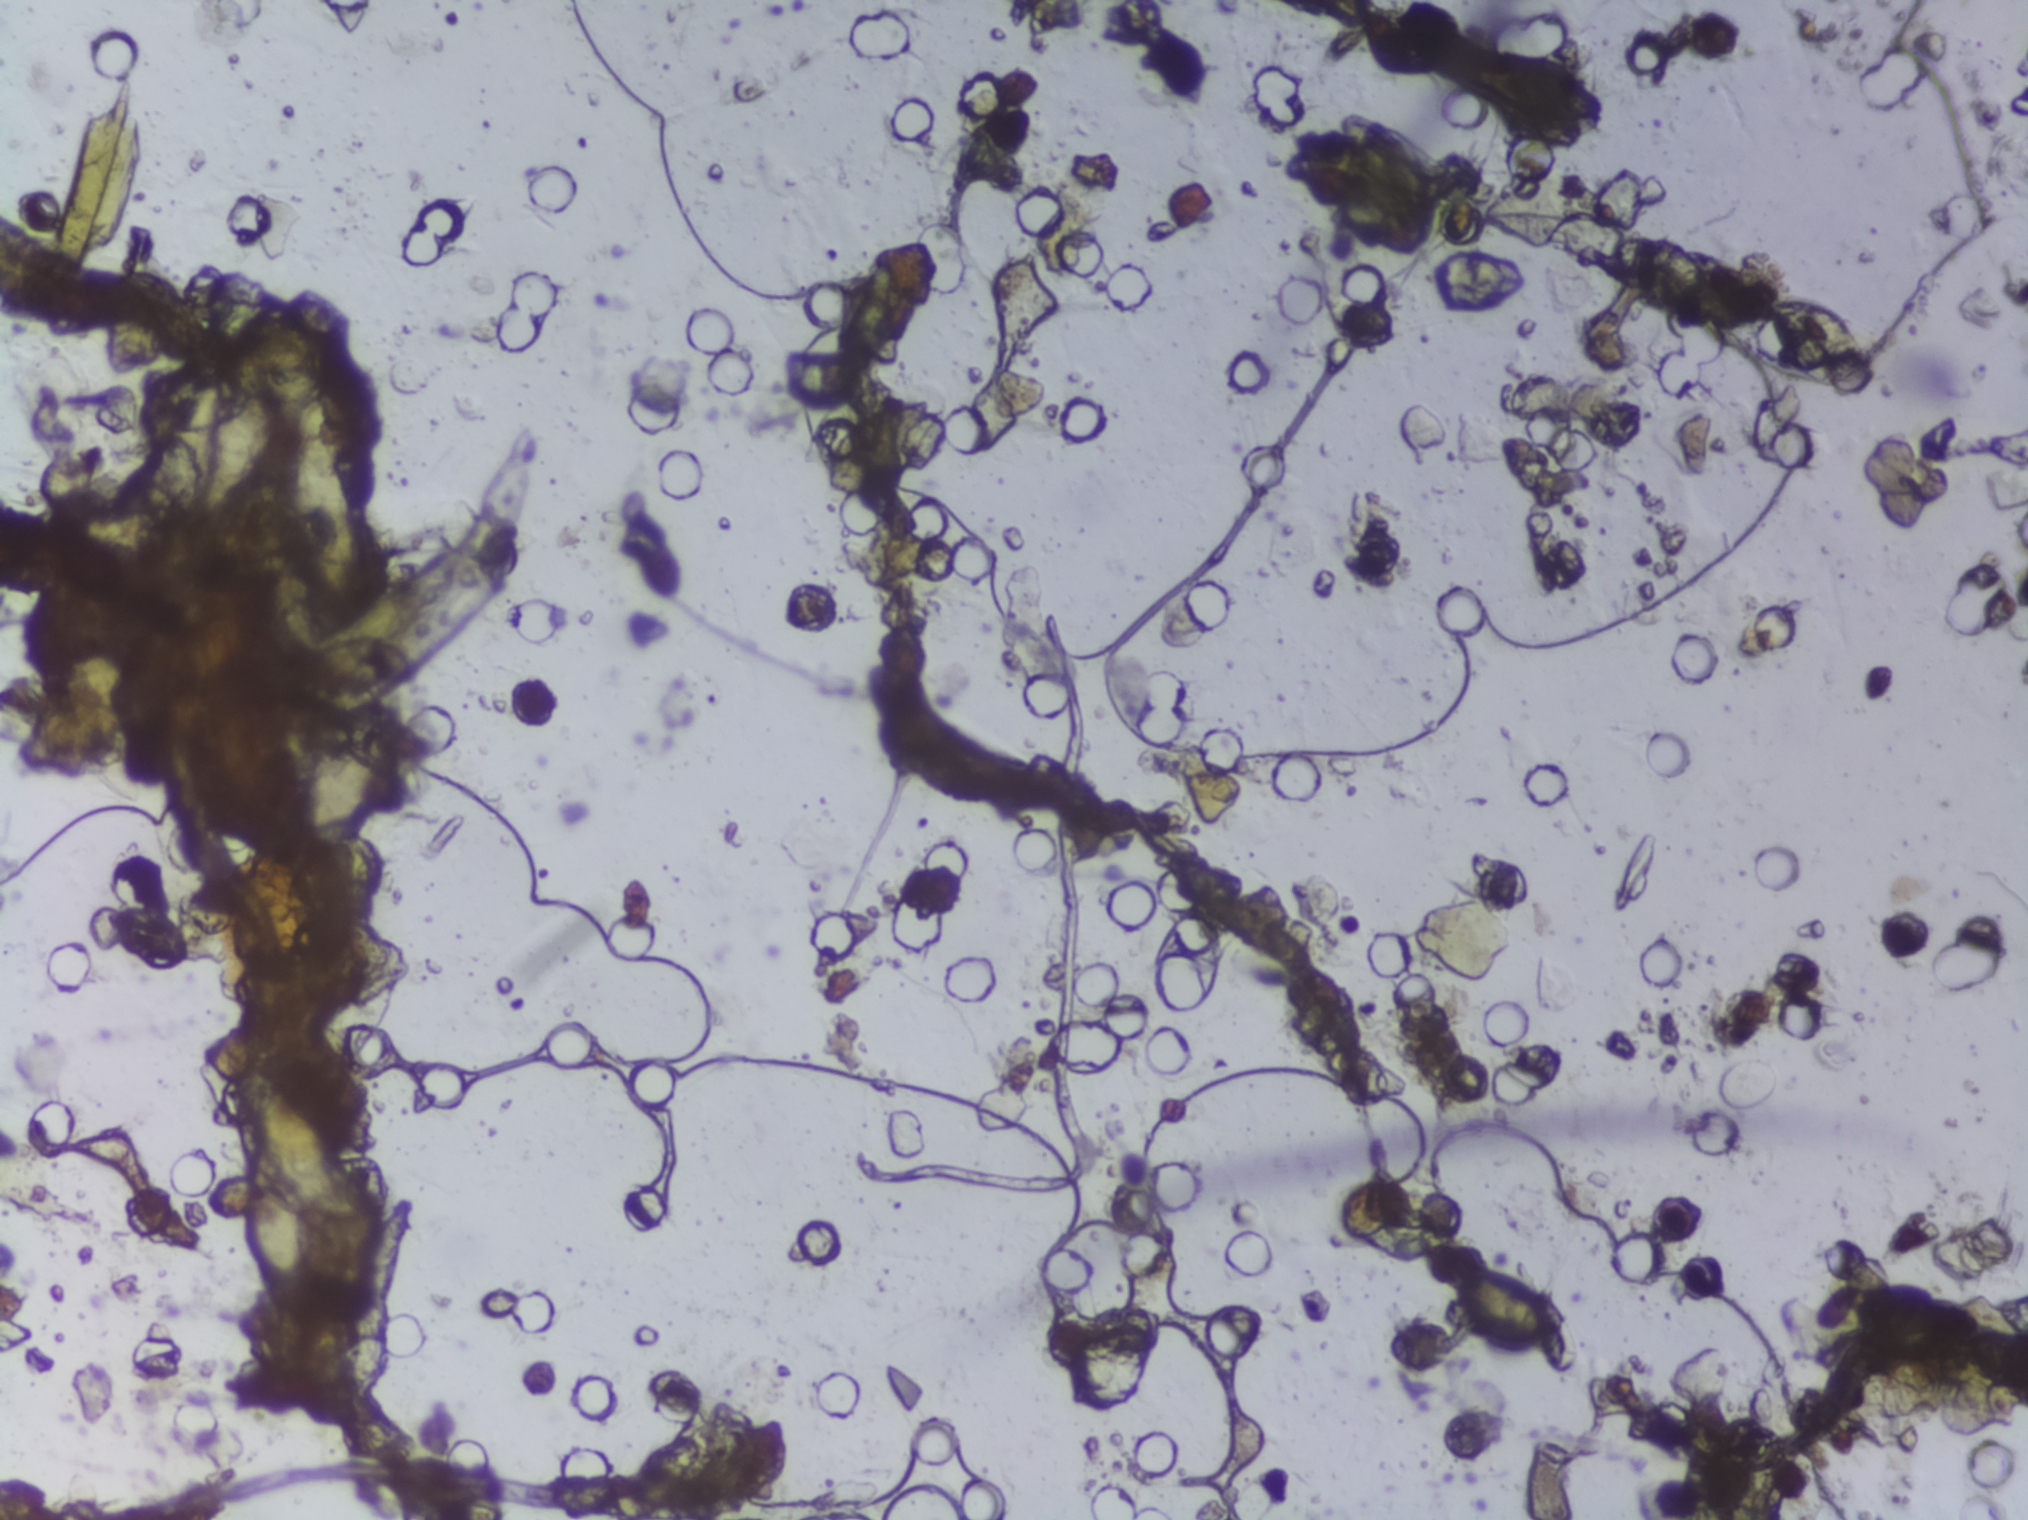
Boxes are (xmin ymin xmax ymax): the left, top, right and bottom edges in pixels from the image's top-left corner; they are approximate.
Schistosoma eggs, outlined areas: (xmin=245 ymin=1168 xmax=324 ymax=1325); (xmin=1451 ymin=1268 xmax=1550 ymax=1346). About 0.4% of the image's pixels are marked (the marked pixels themselves, not the boxes around them). An outlined area can hold more than one egg.
Microscope photograph (4× objective) of a membrane that a urine sample was filtered through. The image covers about 1.5 × 1.1 mm of the membrane.